Urine filtration membrane under a 4× objective, photographed by an automated digital microscope. The image covers about 1.5 × 1.1 mm of the membrane.
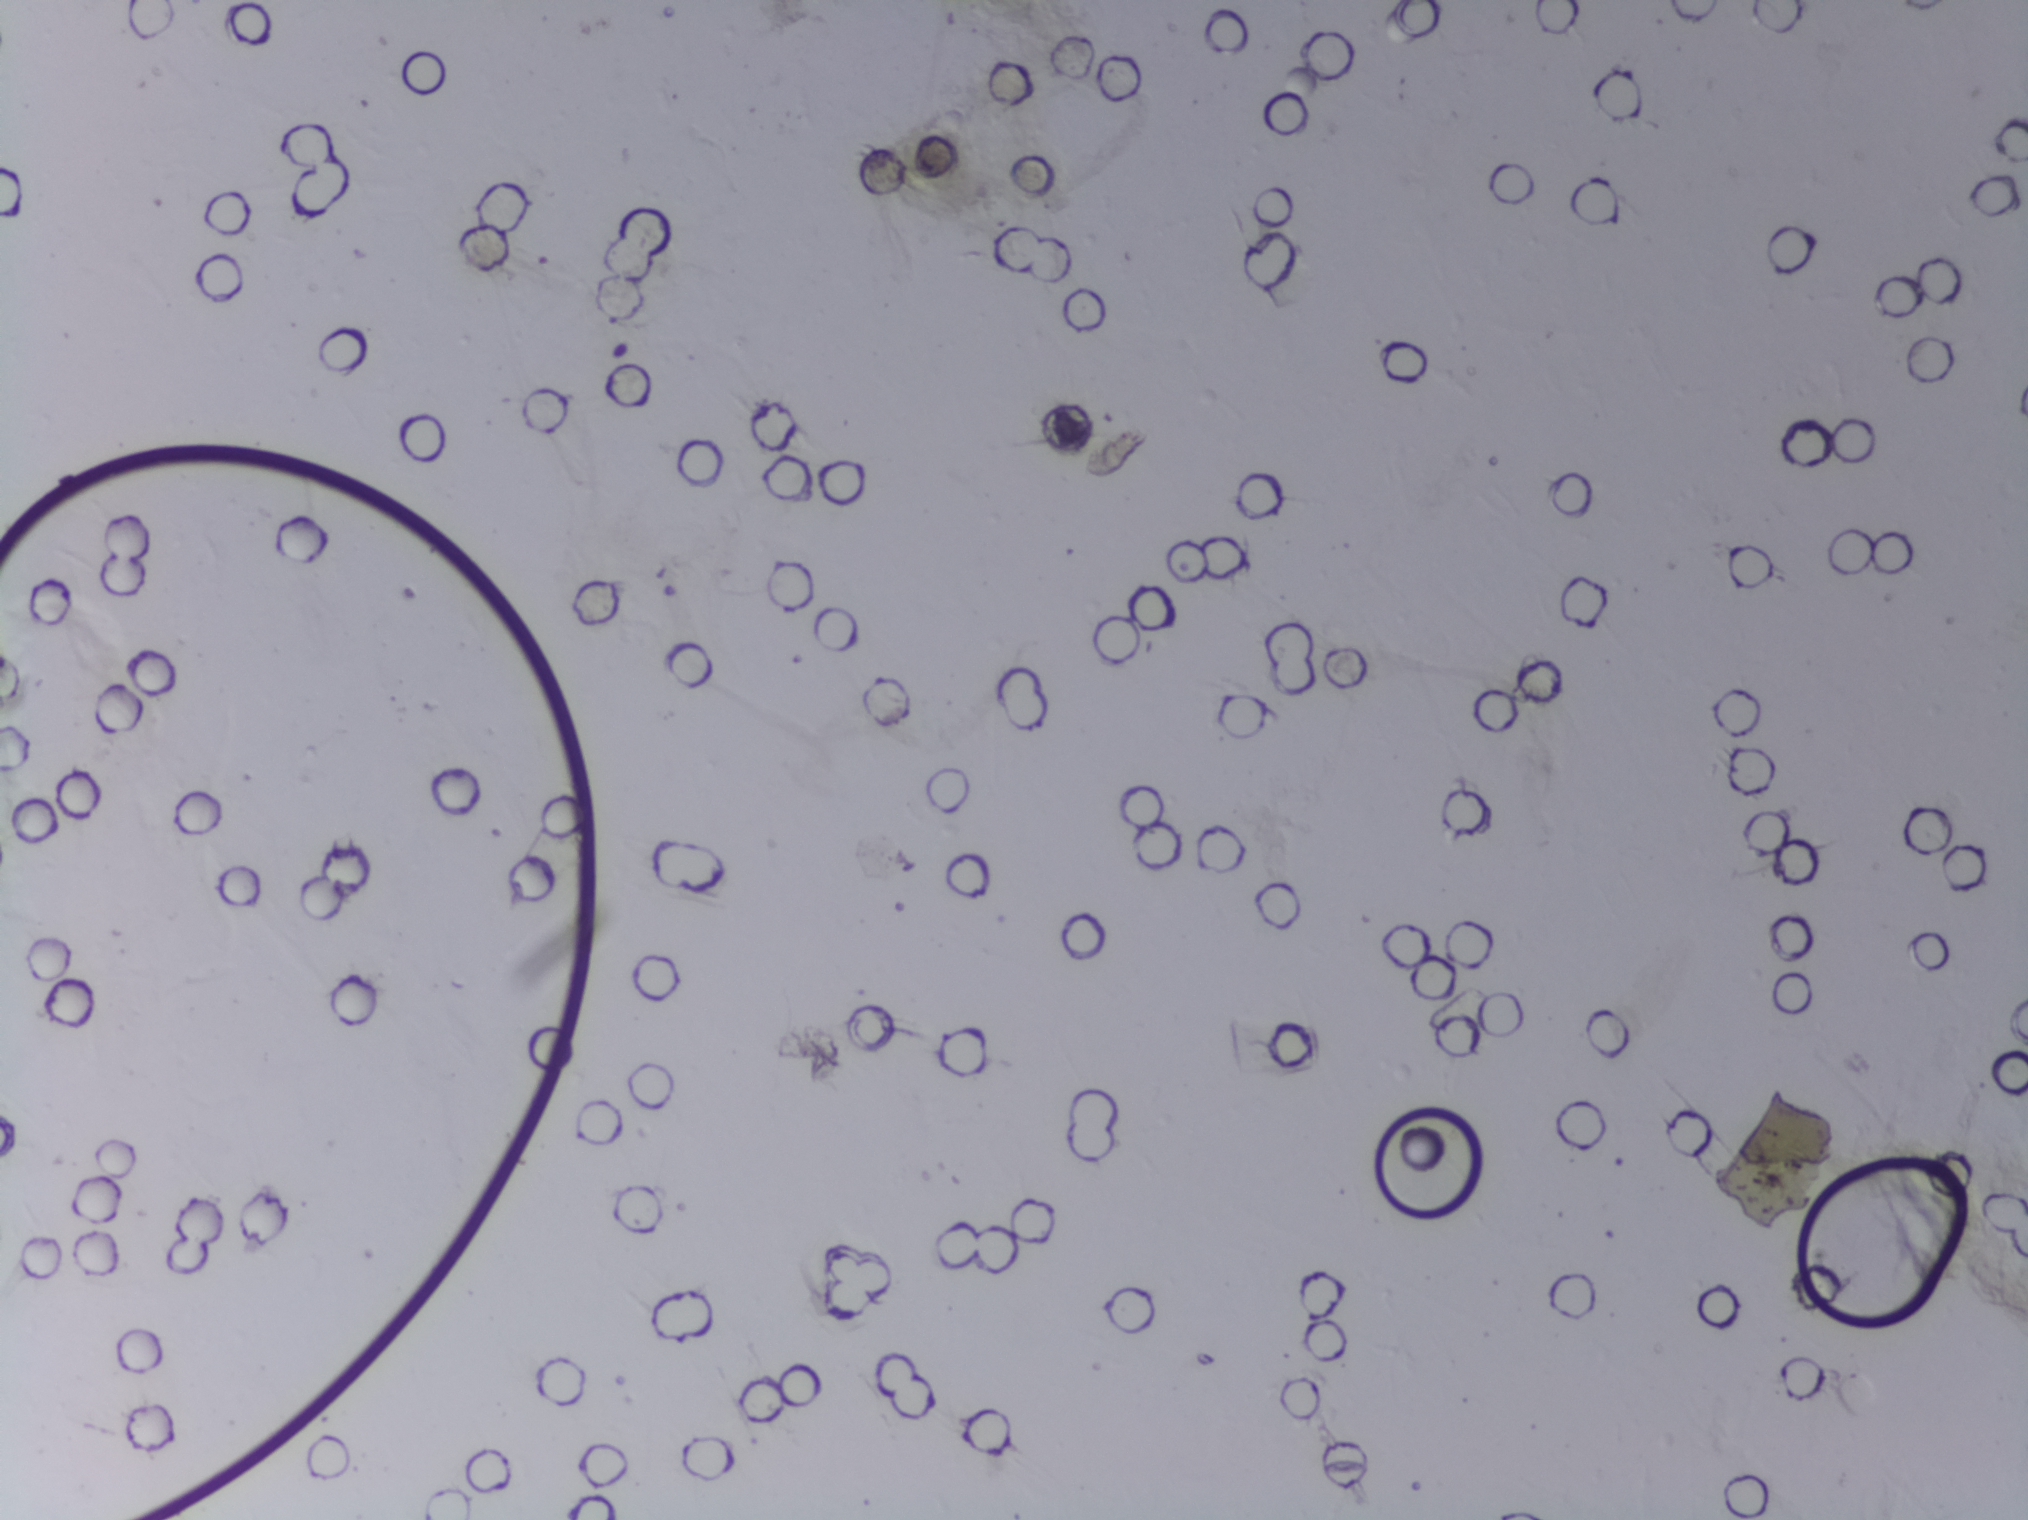
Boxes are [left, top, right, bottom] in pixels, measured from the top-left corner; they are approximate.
No area of this image was outlined as a Schistosoma egg.